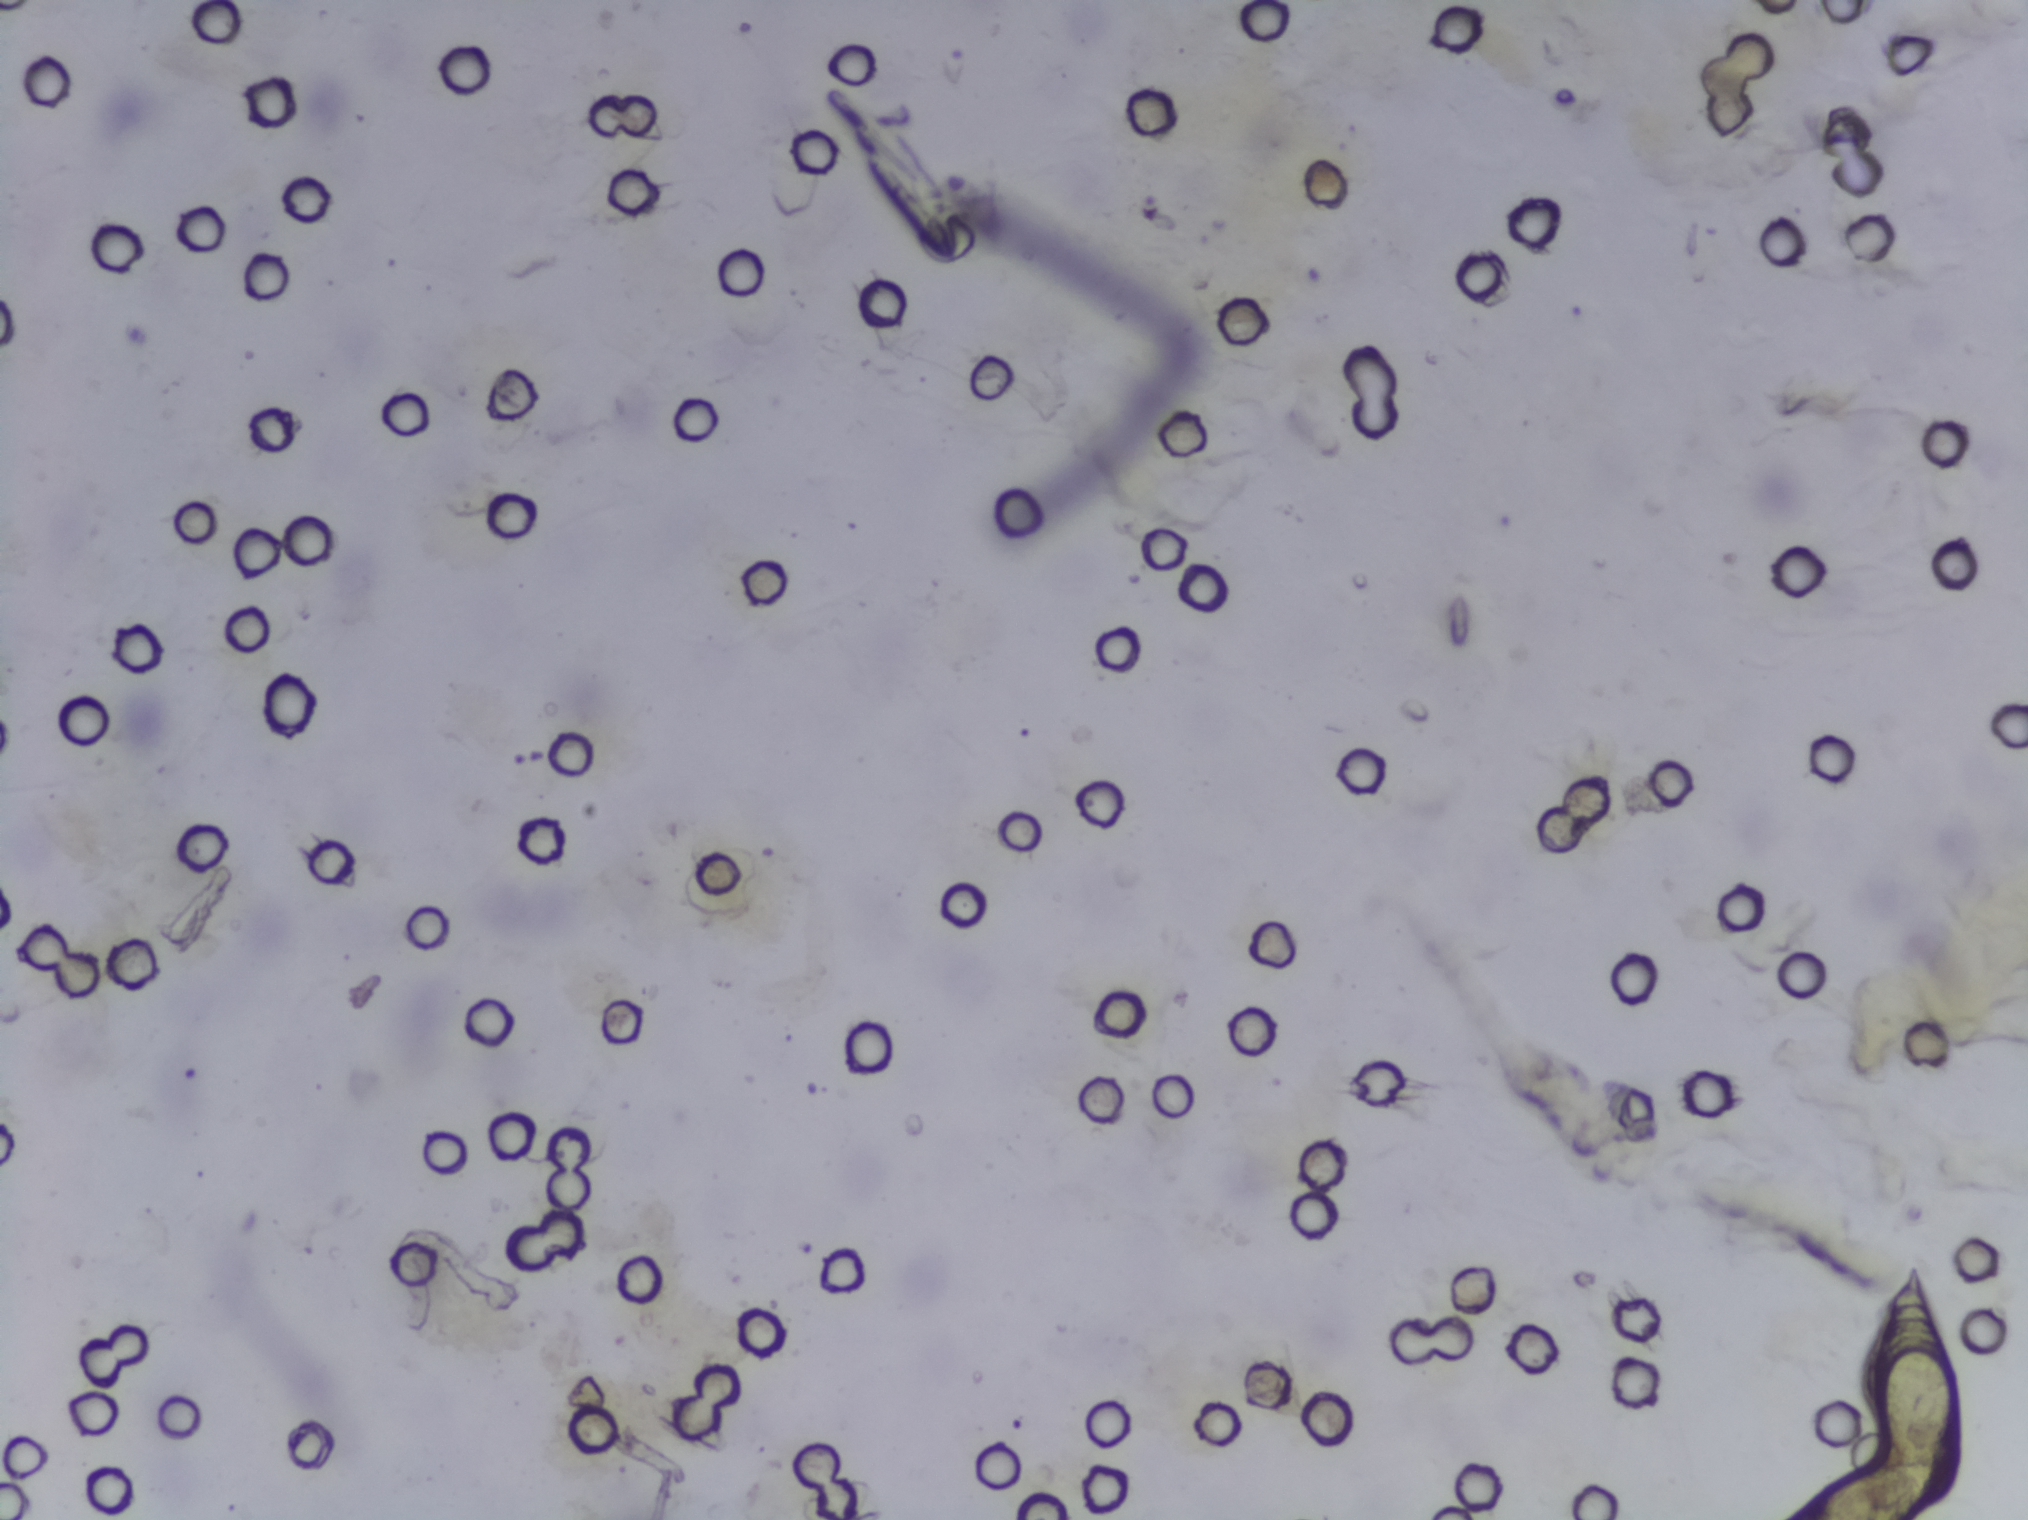
Photograph from an automated digital microscope: urine filter membrane, 4× objective.
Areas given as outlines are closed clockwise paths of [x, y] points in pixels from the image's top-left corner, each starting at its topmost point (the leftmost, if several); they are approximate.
Area outlined as Schistosoma eggs:
1. outline [1909, 1256], [1925, 1265], [1949, 1337], [1963, 1399], [1965, 1491], [1959, 1501], [1921, 1519], [1786, 1519], [1828, 1477], [1887, 1456], [1876, 1417], [1874, 1347] (reaching the bottom edge of the frame)
An outlined area can hold more than one egg. A marked egg may occasionally be S. mansoni rather than S. haematobium.